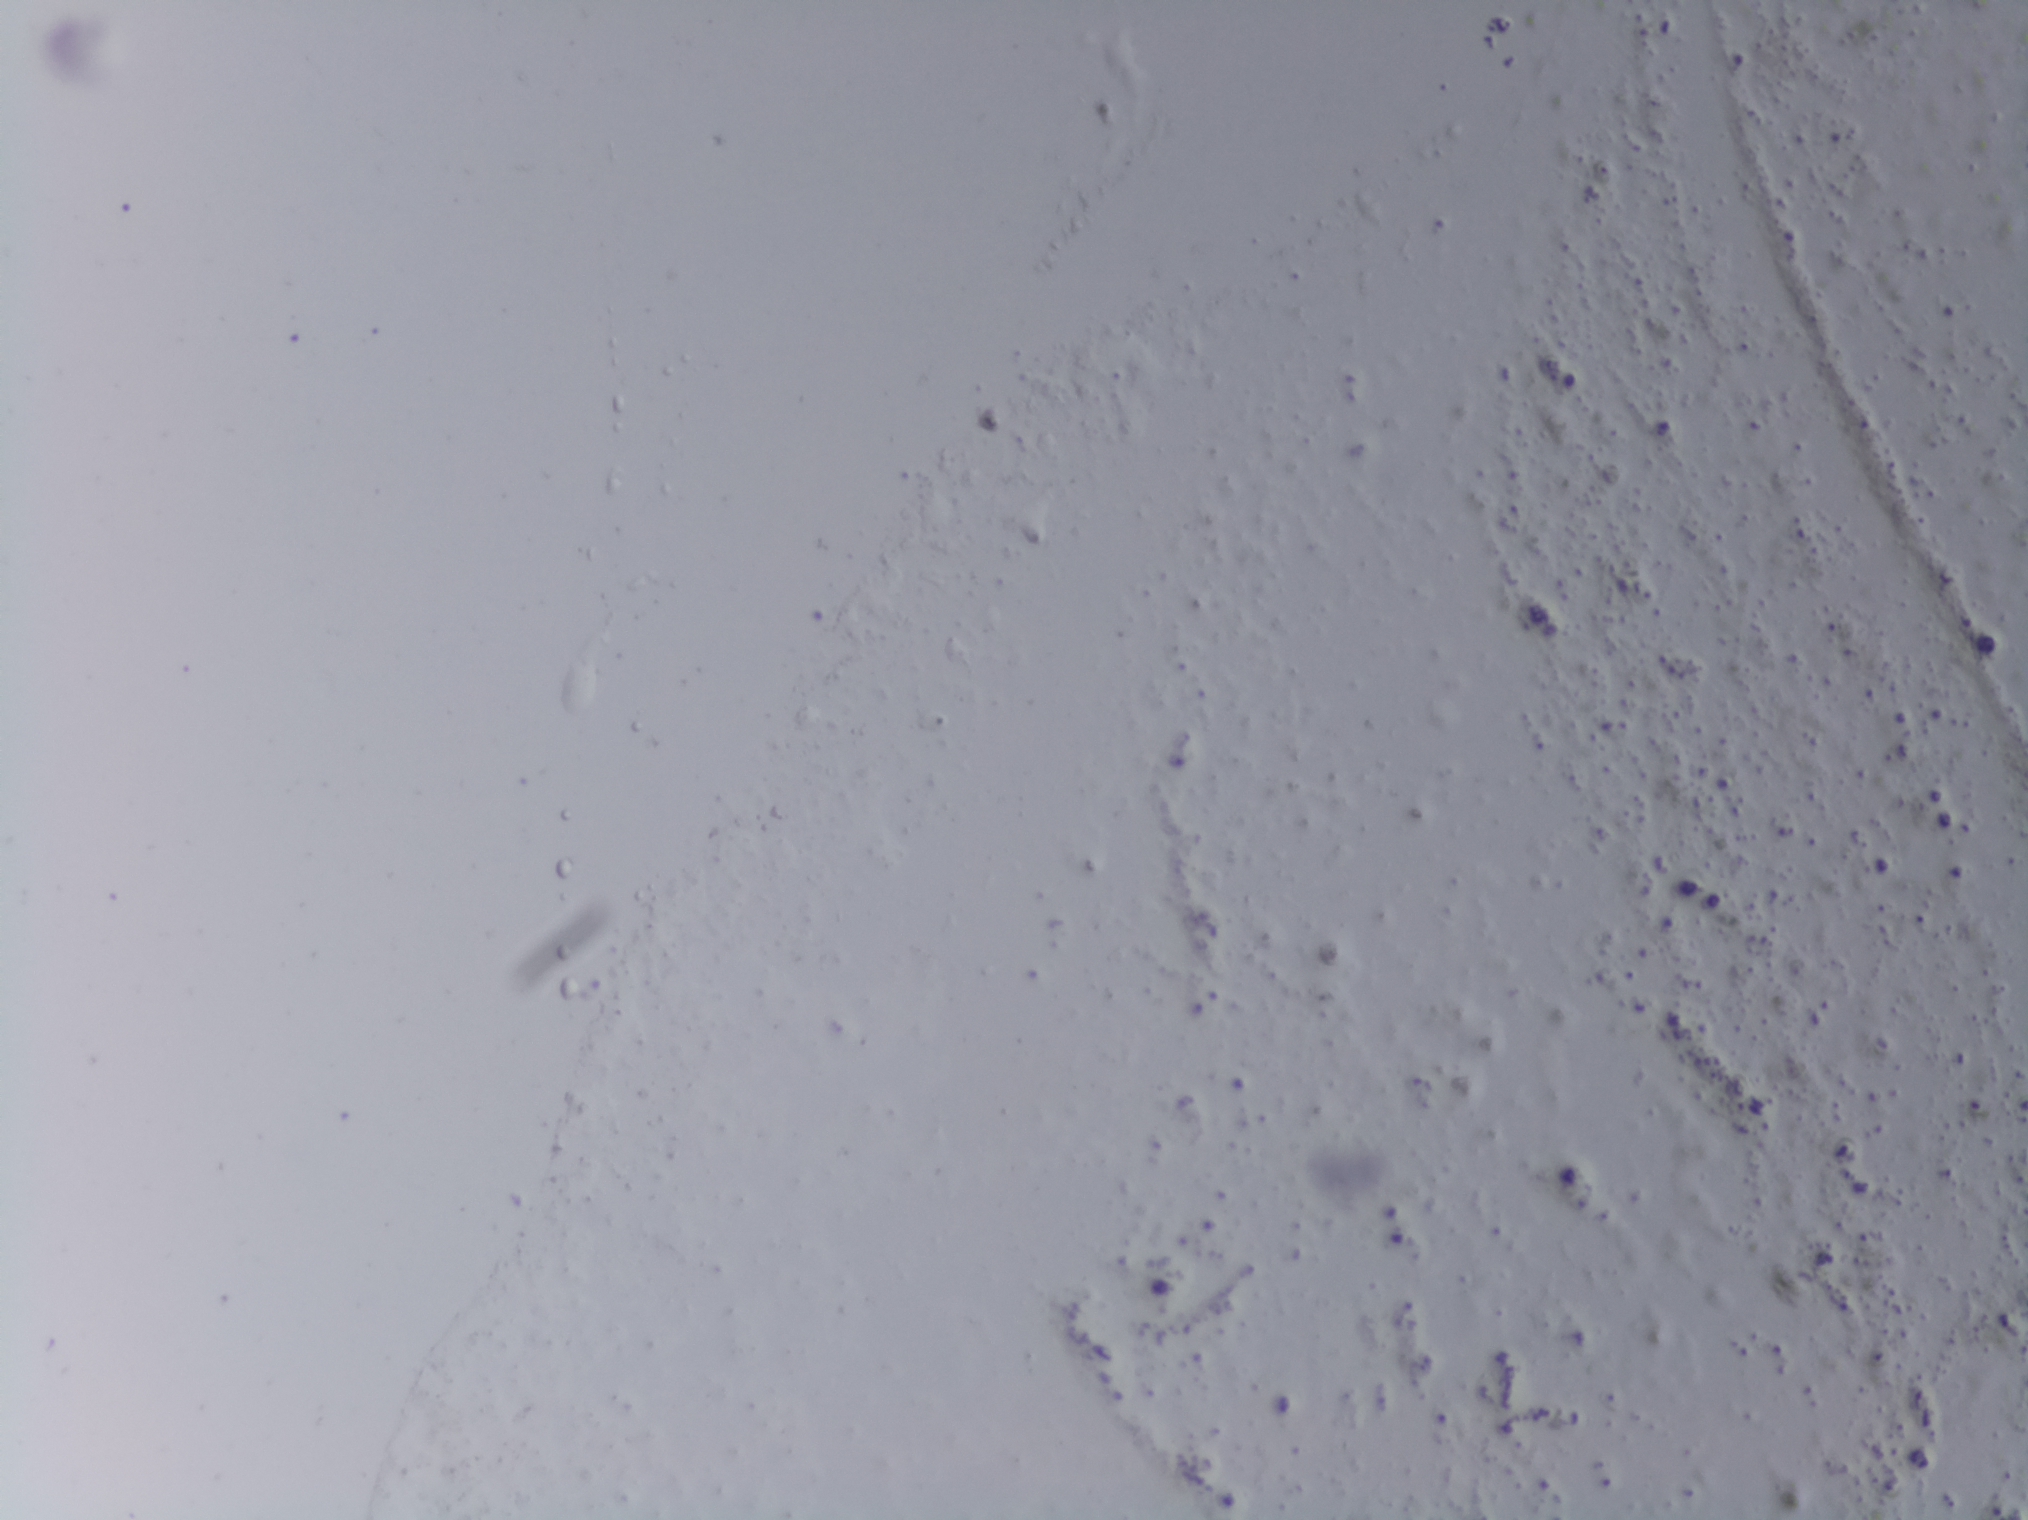
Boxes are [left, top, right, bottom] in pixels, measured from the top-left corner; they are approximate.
No Schistosoma egg is outlined in this image's expert annotation.
Photograph from an automated digital microscope: urine filter membrane, 4× objective. The field of view is about 1.5 mm × 1.1 mm.